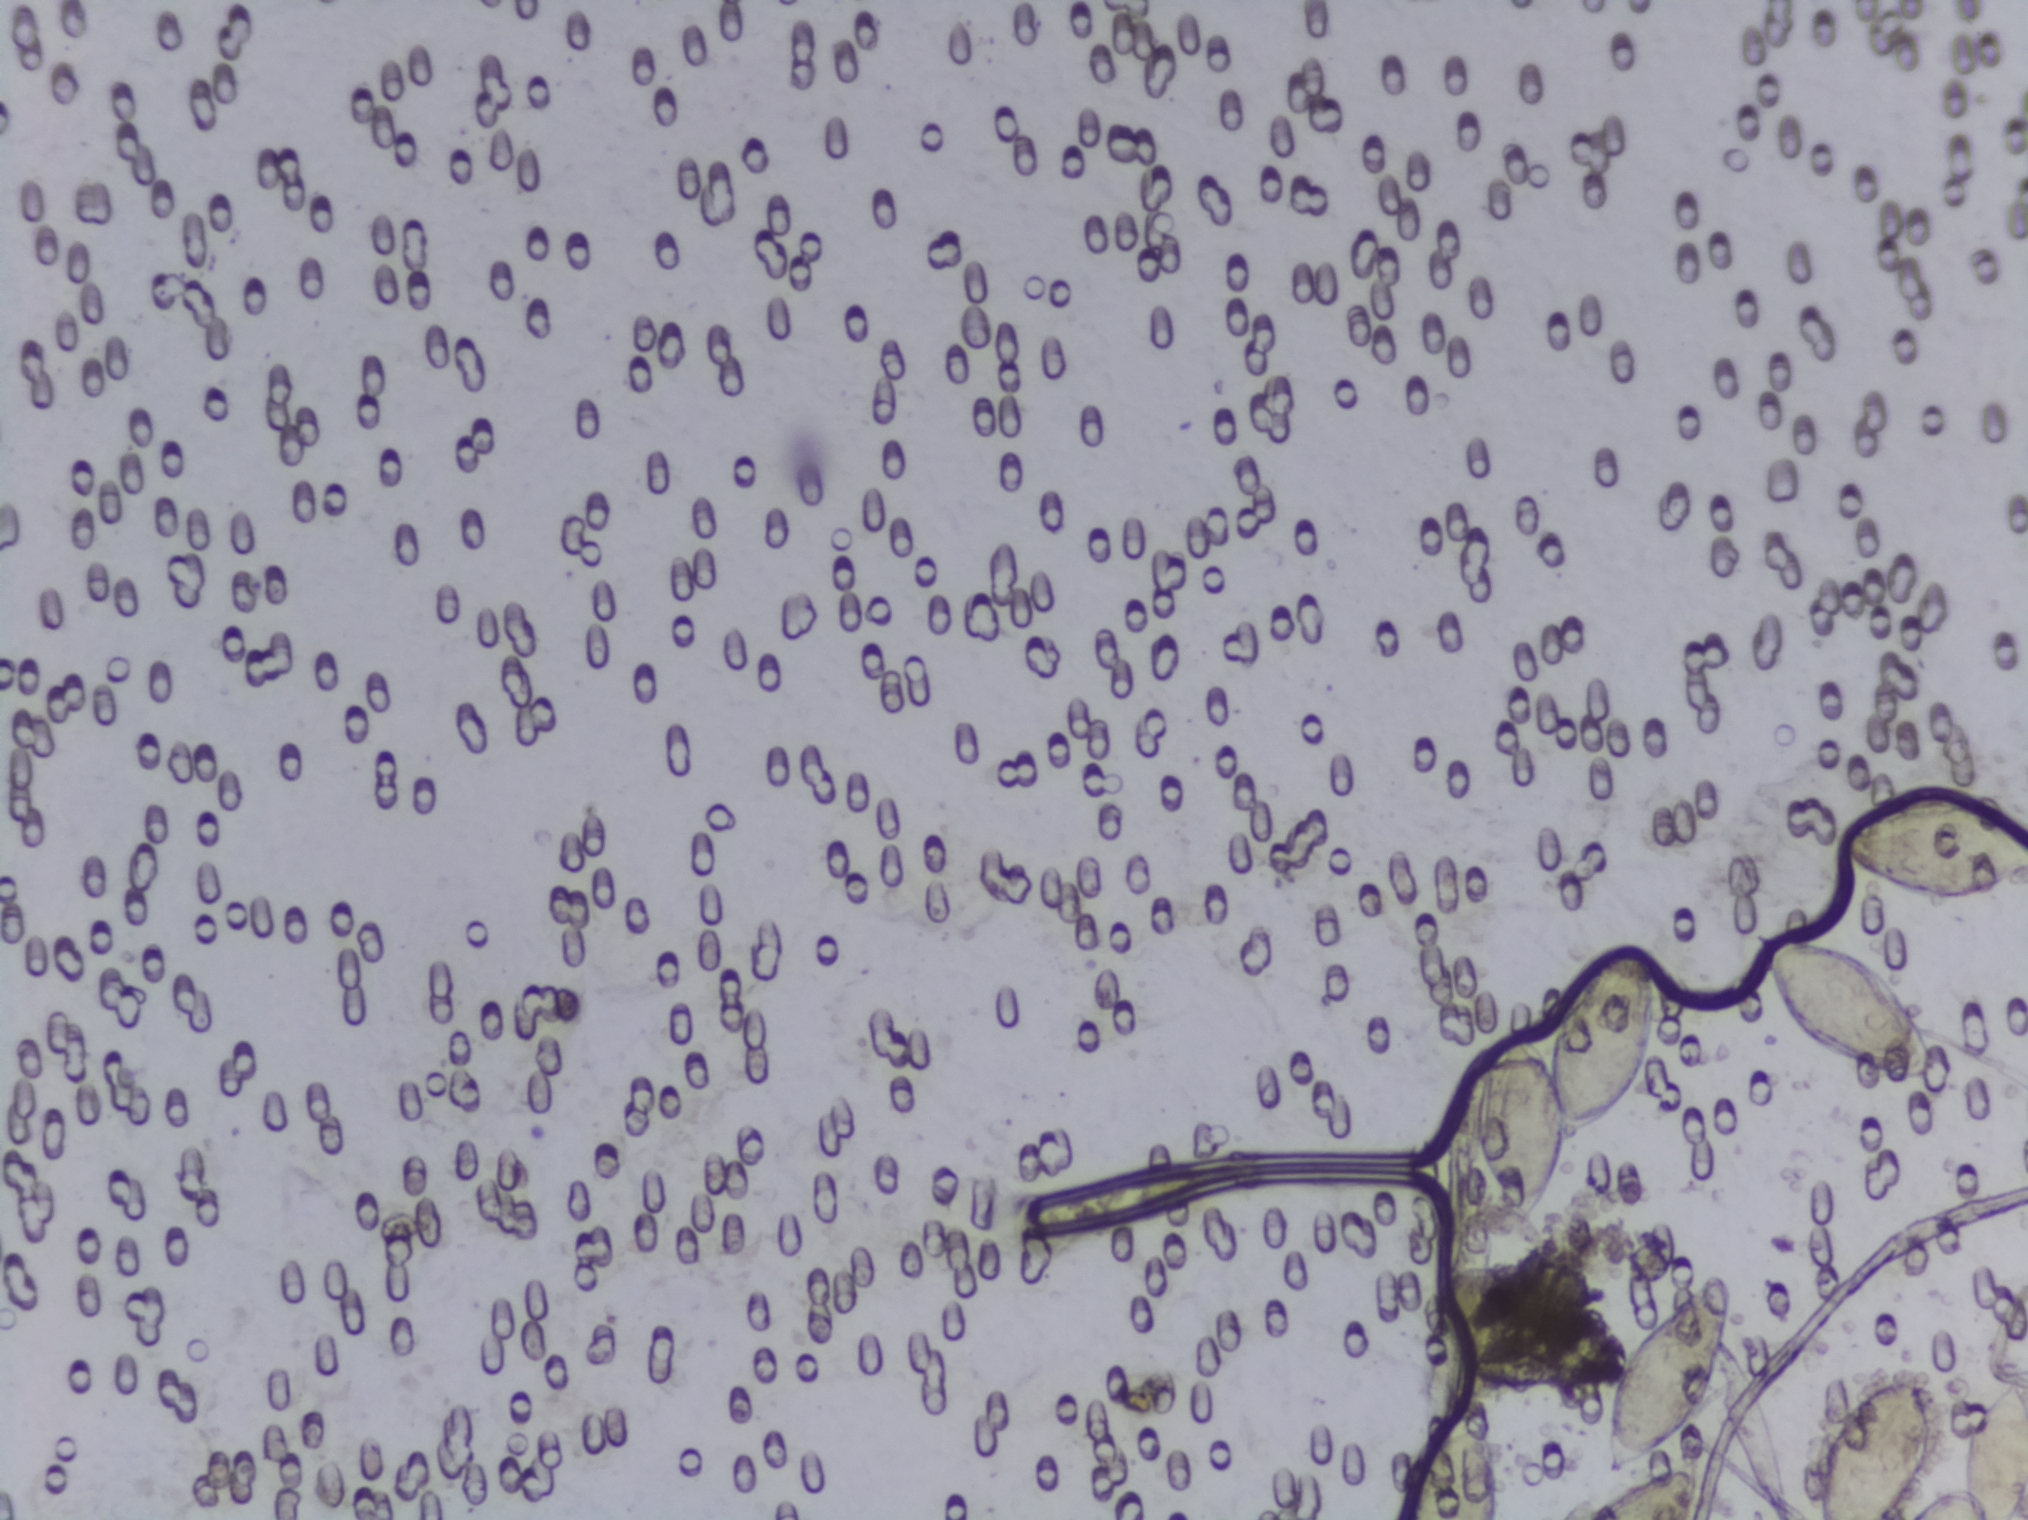
One field of view of a urine filter membrane, 4× objective, 2028 × 1520 pixels. The image covers about 1.5 × 1.1 mm of the membrane.
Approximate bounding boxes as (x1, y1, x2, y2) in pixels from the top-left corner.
Eight areas of this image are outlined as Schistosoma eggs, from left to right: (1404, 1395, 1500, 1519) (reaching the bottom edge of the frame); (1470, 942, 1663, 1231); (1570, 1462, 1698, 1519) (reaching the bottom edge of the frame); (1602, 1273, 1732, 1476); (1753, 928, 1941, 1082); (1815, 1371, 1933, 1519) (reaching the bottom edge of the frame); (1835, 788, 2027, 904) (reaching the right edge of the frame); (1904, 1376, 2027, 1519) (reaching the right and bottom edges of the frame). Eggs that touch can end up inside the same outlined area. A marked egg may occasionally be S. mansoni rather than S. haematobium.